Photograph from an automated digital microscope: urine filter membrane, 4× objective.
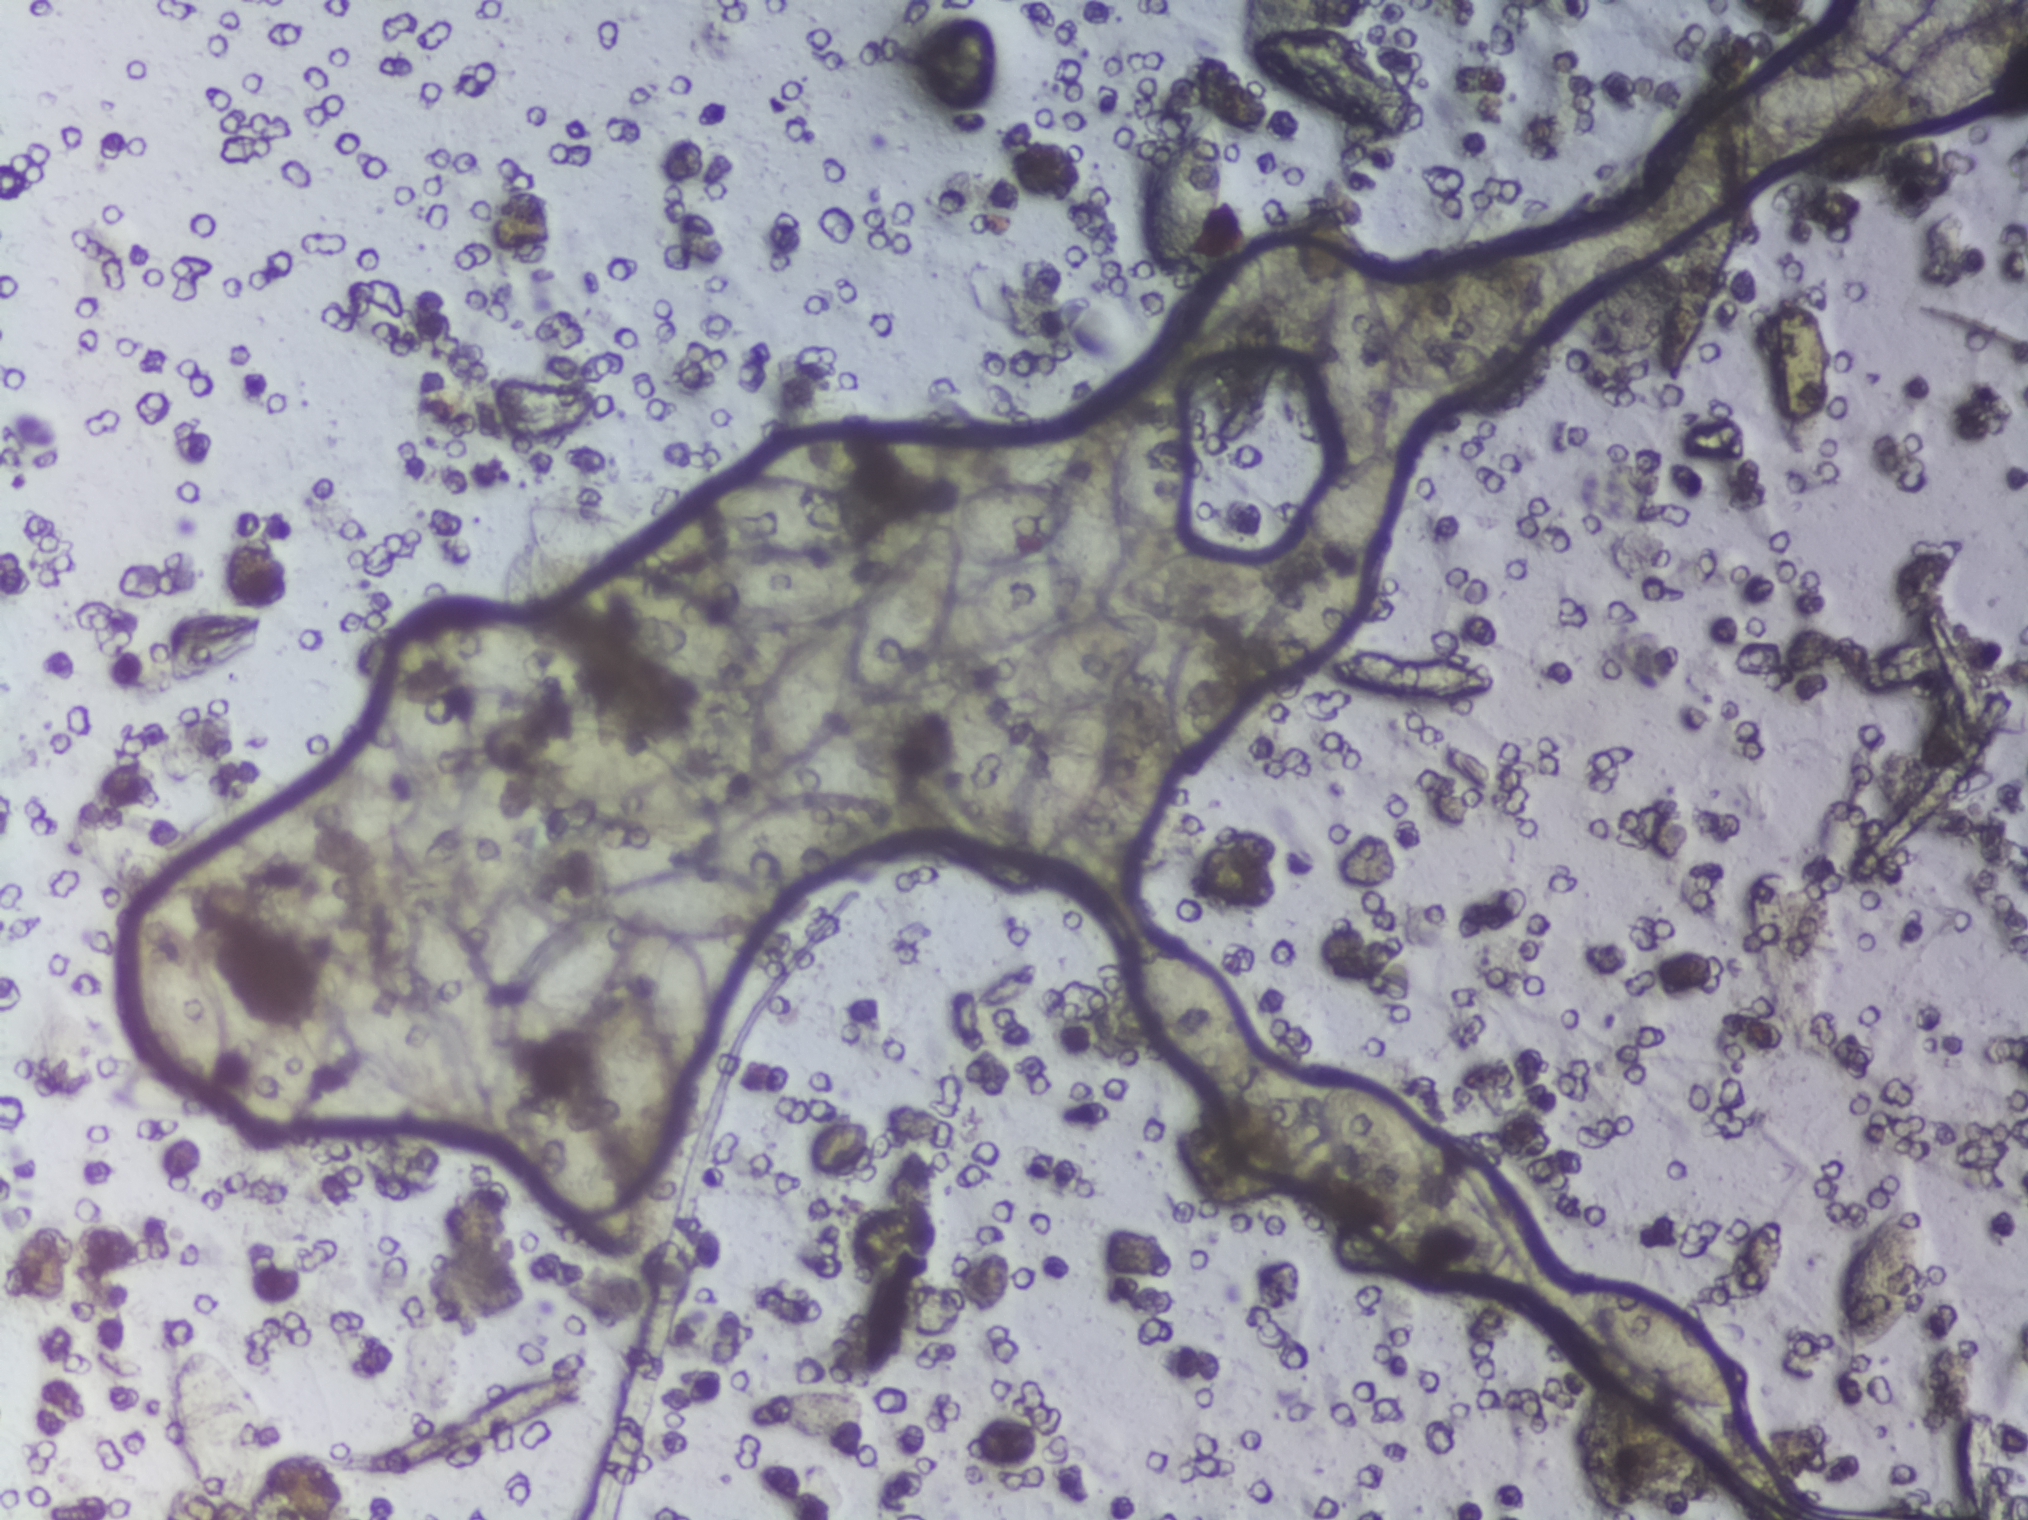
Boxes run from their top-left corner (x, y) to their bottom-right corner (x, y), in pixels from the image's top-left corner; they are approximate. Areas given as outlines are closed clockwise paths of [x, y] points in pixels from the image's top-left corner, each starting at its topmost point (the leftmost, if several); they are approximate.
The expert annotation outlines Schistosoma eggs in ten areas, left to right: box (63, 800) to (236, 1103); outline [448, 595], [521, 608], [577, 639], [605, 674], [605, 696], [588, 719], [646, 738], [686, 761], [716, 793], [720, 824], [778, 791], [861, 788], [897, 802], [897, 818], [875, 847], [839, 875], [807, 884], [821, 899], [810, 917], [738, 938], [692, 940], [710, 982], [718, 1070], [703, 1092], [680, 1087], [679, 1141], [669, 1182], [650, 1185], [625, 1171], [636, 1225], [633, 1251], [625, 1255], [604, 1255], [558, 1220], [531, 1180], [520, 1143], [519, 1100], [530, 1079], [570, 1094], [596, 1121], [578, 1065], [582, 1033], [545, 1060], [505, 1067], [492, 1094], [490, 1123], [420, 1111], [375, 1084], [338, 1038], [297, 1147], [253, 1155], [231, 1125], [231, 1089], [248, 1034], [275, 990], [314, 971], [313, 948], [322, 939], [411, 971], [413, 960], [412, 934], [390, 901], [386, 841], [339, 868], [268, 868], [239, 854], [223, 825], [231, 813], [390, 727], [389, 689], [362, 672], [356, 646], [403, 611], [449, 603] (eggs clustered together); outline [1353, 251], [1364, 254], [1388, 286], [1389, 324], [1441, 275], [1498, 256], [1547, 256], [1540, 313], [1520, 347], [1490, 372], [1438, 391], [1391, 390], [1385, 442], [1371, 455], [1413, 447], [1423, 457], [1423, 477], [1409, 517], [1381, 548], [1386, 564], [1368, 610], [1340, 644], [1306, 668], [1246, 685], [1232, 737], [1210, 771], [1198, 774], [1178, 756], [1177, 795], [1153, 832], [1127, 832], [1107, 795], [1079, 844], [1039, 872], [1010, 863], [970, 835], [942, 768], [942, 727], [962, 681], [990, 660], [928, 664], [899, 694], [867, 710], [857, 709], [852, 690], [839, 732], [817, 756], [785, 777], [754, 781], [750, 736], [758, 701], [689, 698], [603, 657], [564, 617], [558, 590], [540, 572], [540, 562], [552, 552], [581, 552], [609, 565], [601, 567], [628, 570], [613, 566], [663, 568], [735, 544], [761, 544], [703, 516], [692, 492], [741, 471], [828, 484], [860, 498], [882, 446], [927, 405], [943, 496], [959, 483], [993, 477], [1057, 479], [1073, 432], [1087, 420], [1103, 433], [1114, 459], [1135, 404], [1164, 372], [1182, 388], [1193, 439], [1179, 546], [1215, 544], [1268, 554], [1326, 477], [1353, 463], [1325, 444], [1316, 413], [1322, 321], [1343, 259] (eggs clustered together); box (1124, 931) to (1263, 1106); box (1143, 118) to (1229, 285); box (1314, 1069) to (1446, 1235); box (1569, 1280) to (1747, 1417); outline [1840, 0], [1936, 0], [1921, 29], [1873, 67], [1879, 100], [1848, 139], [1812, 161], [1745, 174], [1683, 174], [1652, 162], [1656, 144], [1700, 107], [1785, 67], [1790, 47] (reaching the top edge of the frame); box (1840, 1203) to (1932, 1368); box (1881, 3) to (2027, 129) (reaching the right edge of the frame). Eggs that touch can end up inside the same outlined area.